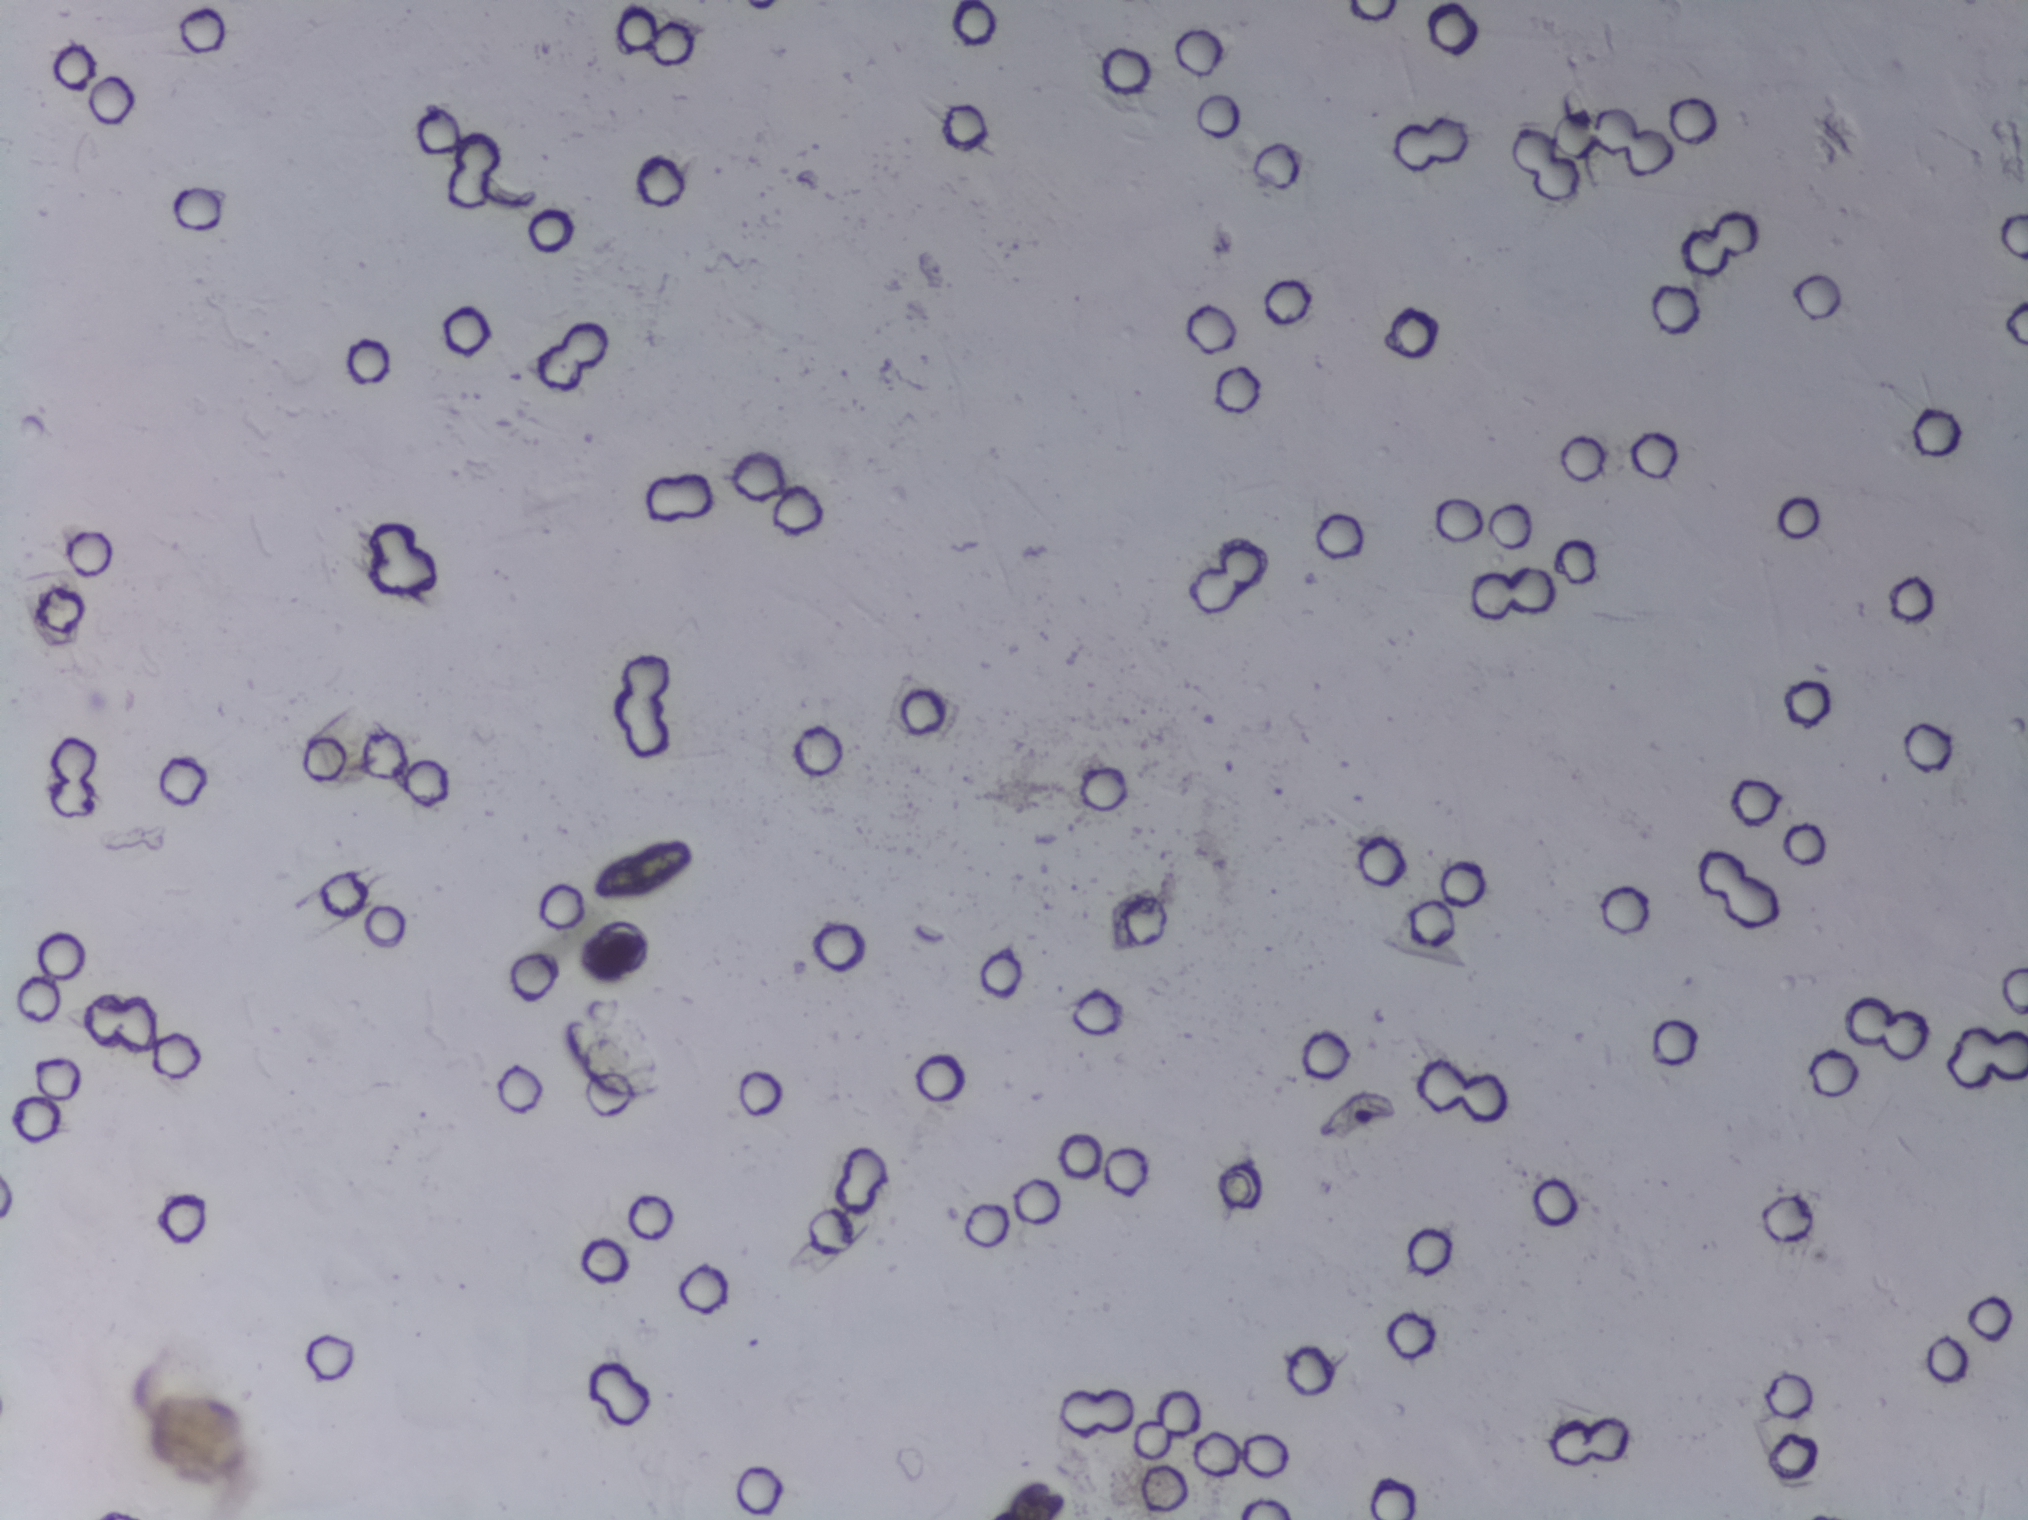
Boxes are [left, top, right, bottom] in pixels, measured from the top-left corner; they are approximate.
Areas outlined as Schistosoma eggs: [592, 833, 695, 898]. A single outlined area may contain several eggs.
One field of view of a urine filter membrane, 4× objective, 2028 × 1520 pixels.